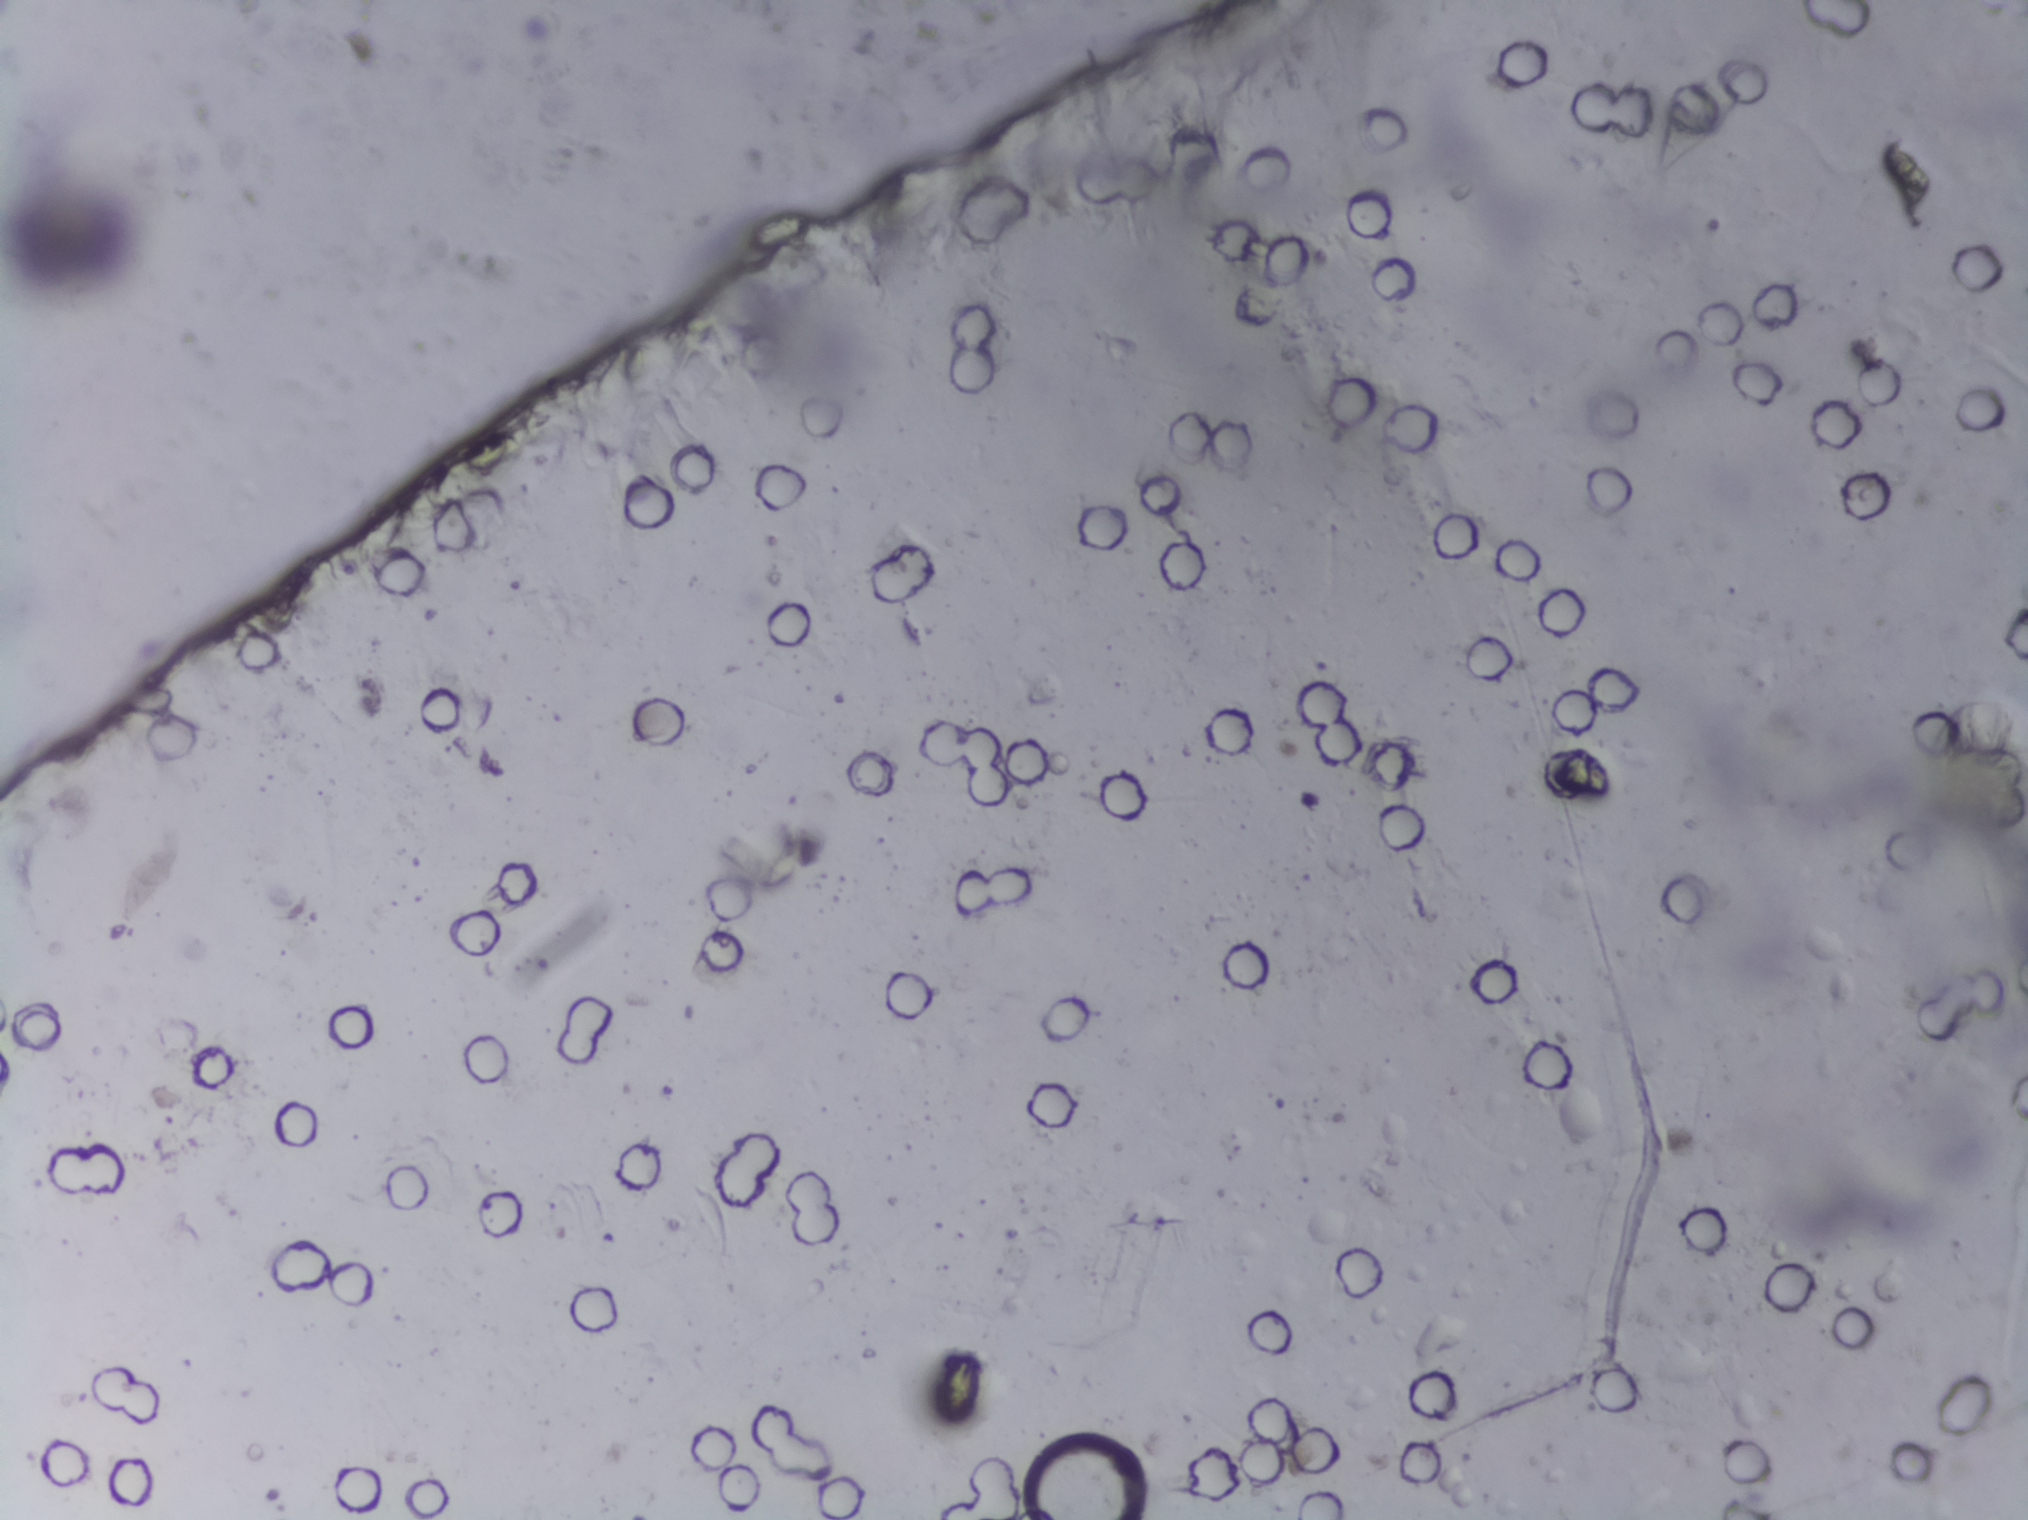
Urine filter membrane photographed through a 4× microscope objective. The image covers about 1.5 × 1.1 mm of the membrane.
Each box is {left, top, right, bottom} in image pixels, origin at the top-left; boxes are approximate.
No area of this image was outlined as a Schistosoma egg.